Microscope photograph (4× objective) of a membrane that a urine sample was filtered through.
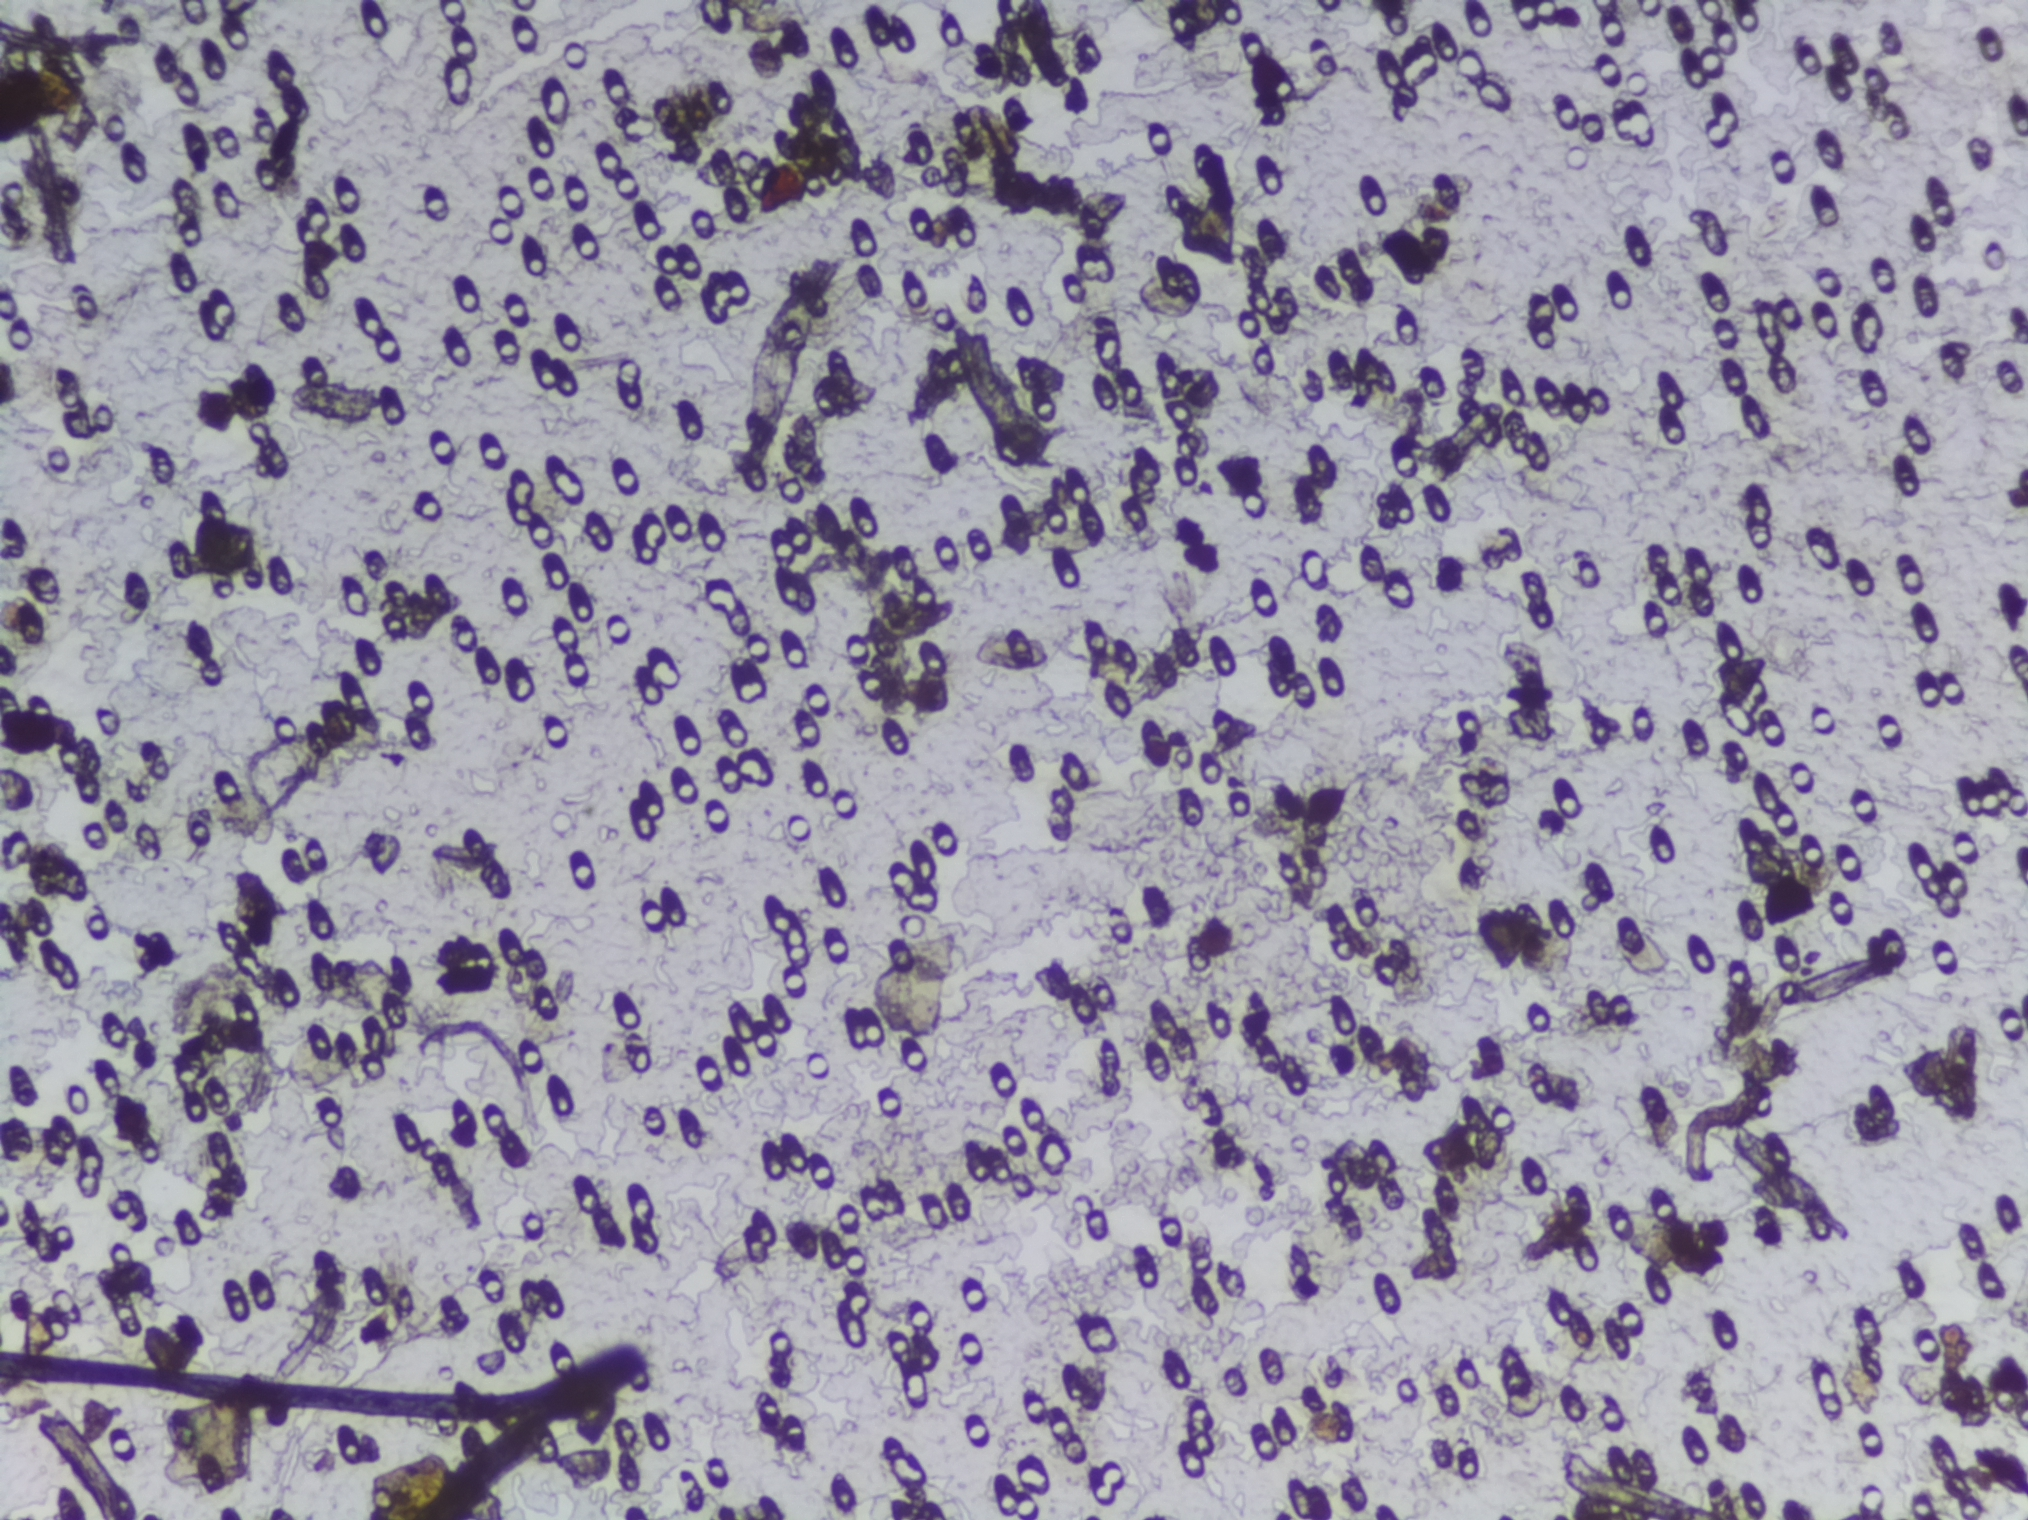
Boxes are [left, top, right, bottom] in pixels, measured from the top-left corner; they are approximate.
The expert annotation outlines no Schistosoma egg in this image.